Urine filter membrane photographed through a 4× microscope objective.
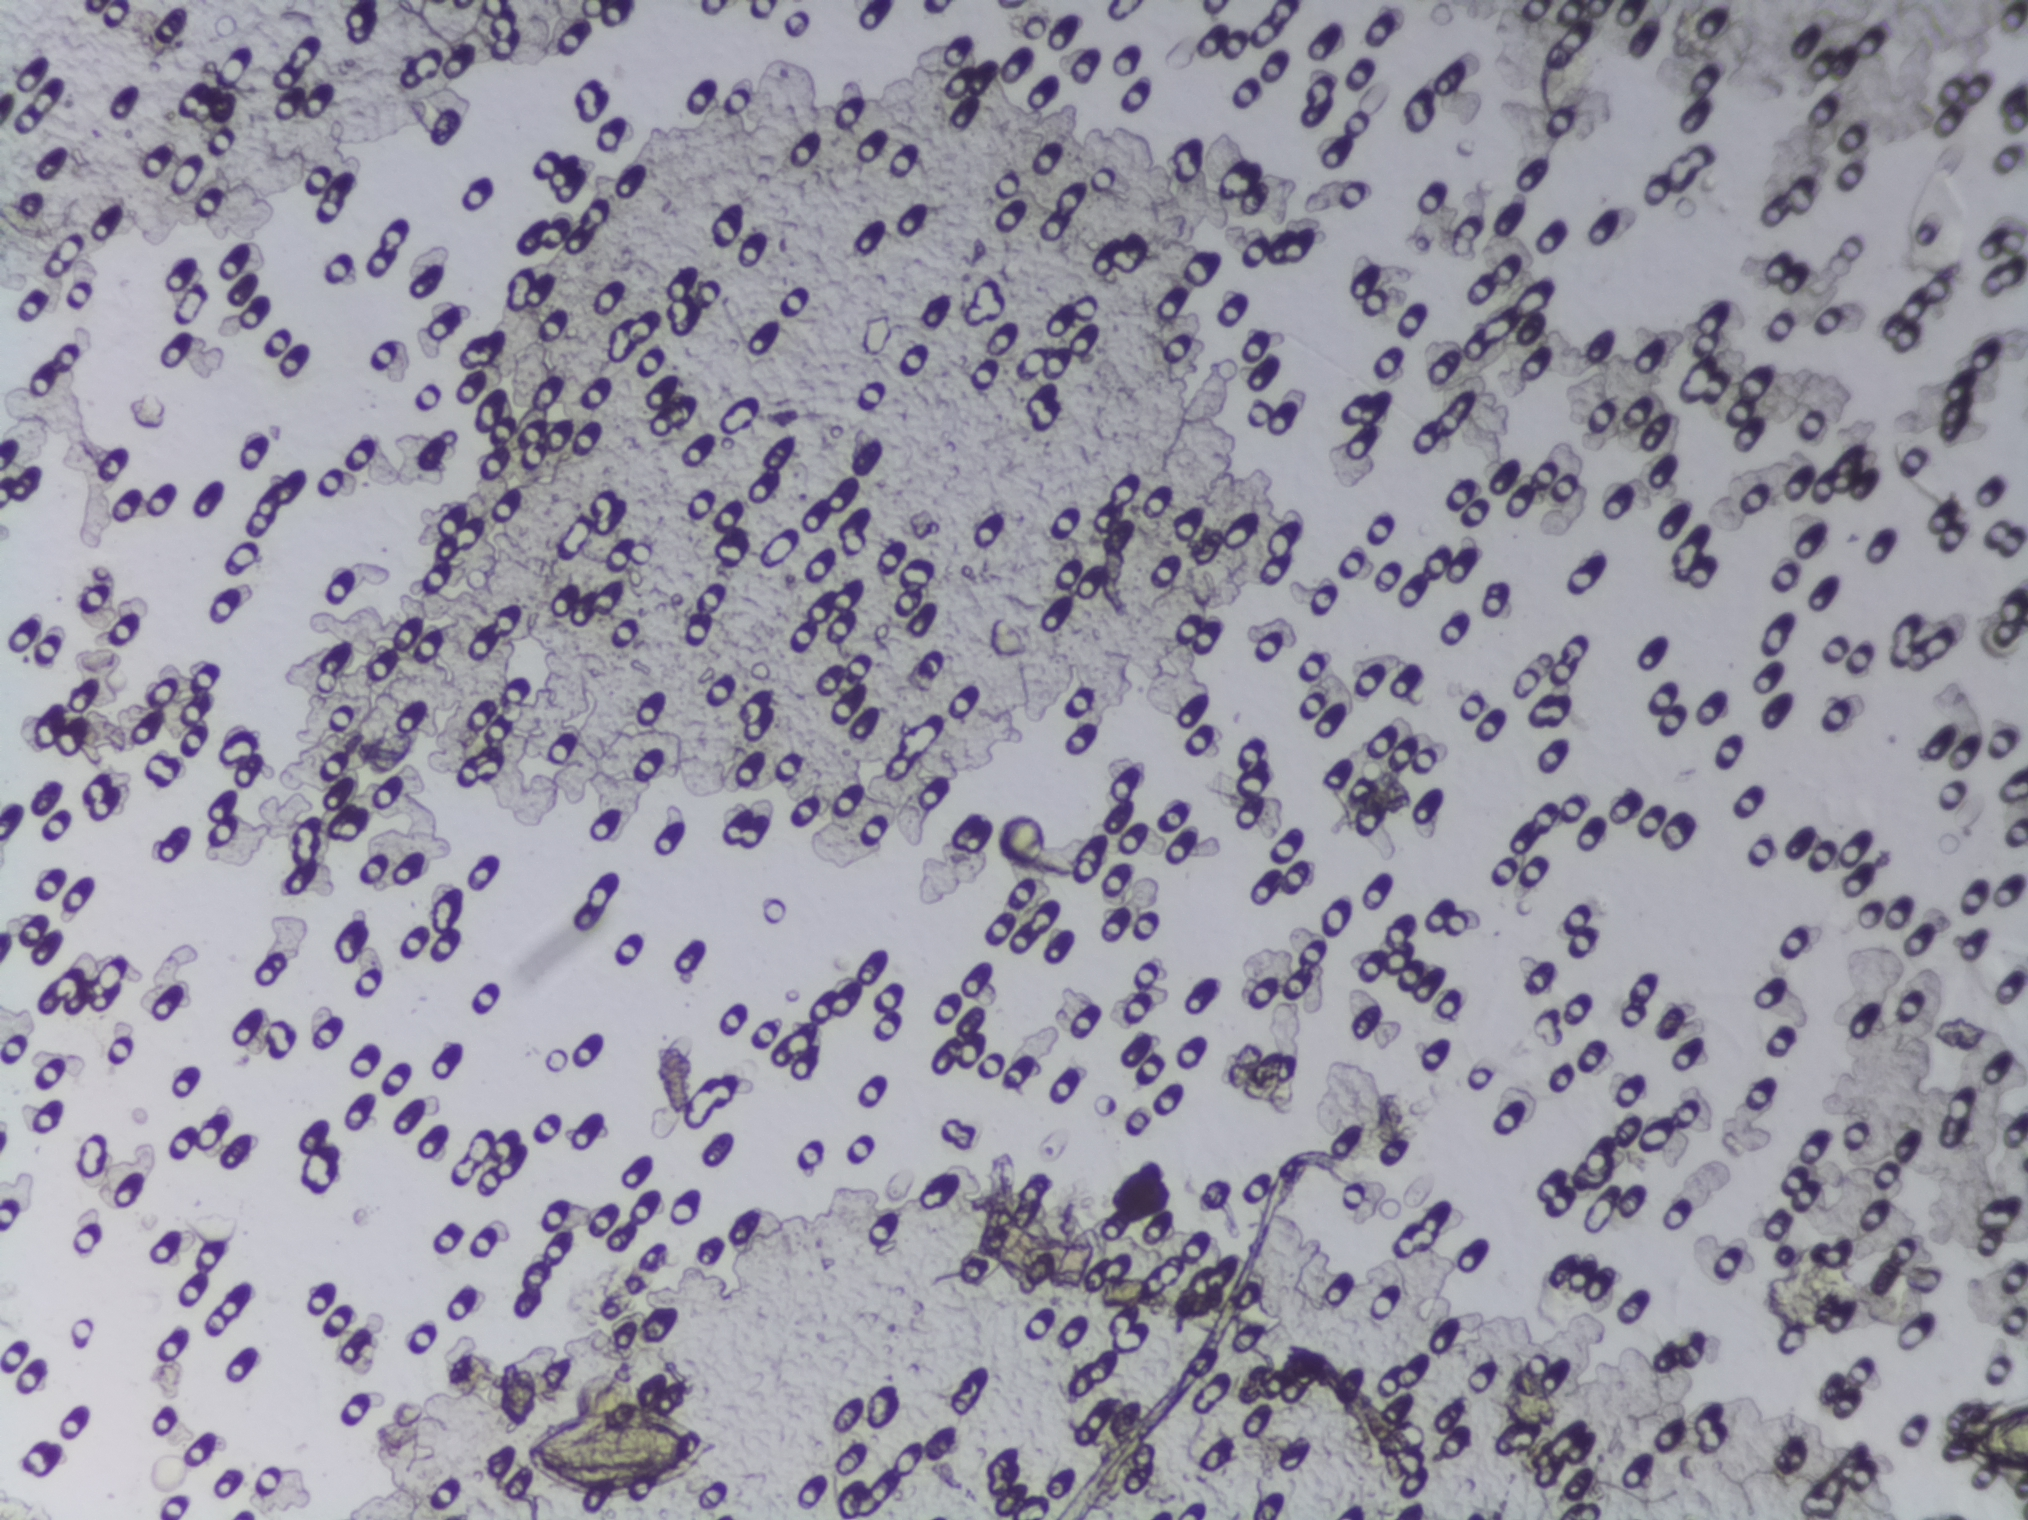
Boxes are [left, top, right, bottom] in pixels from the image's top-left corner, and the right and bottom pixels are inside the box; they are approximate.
{"schistosoma_egg_areas_xyxy_px": [[519, 1398, 724, 1501], [1948, 1395, 2027, 1481]]} Area 2 reaches the right edge of the frame.
The marked pixels themselves, not the boxes around them, cover about 0.7% of the image. An outlined area can hold more than one egg.